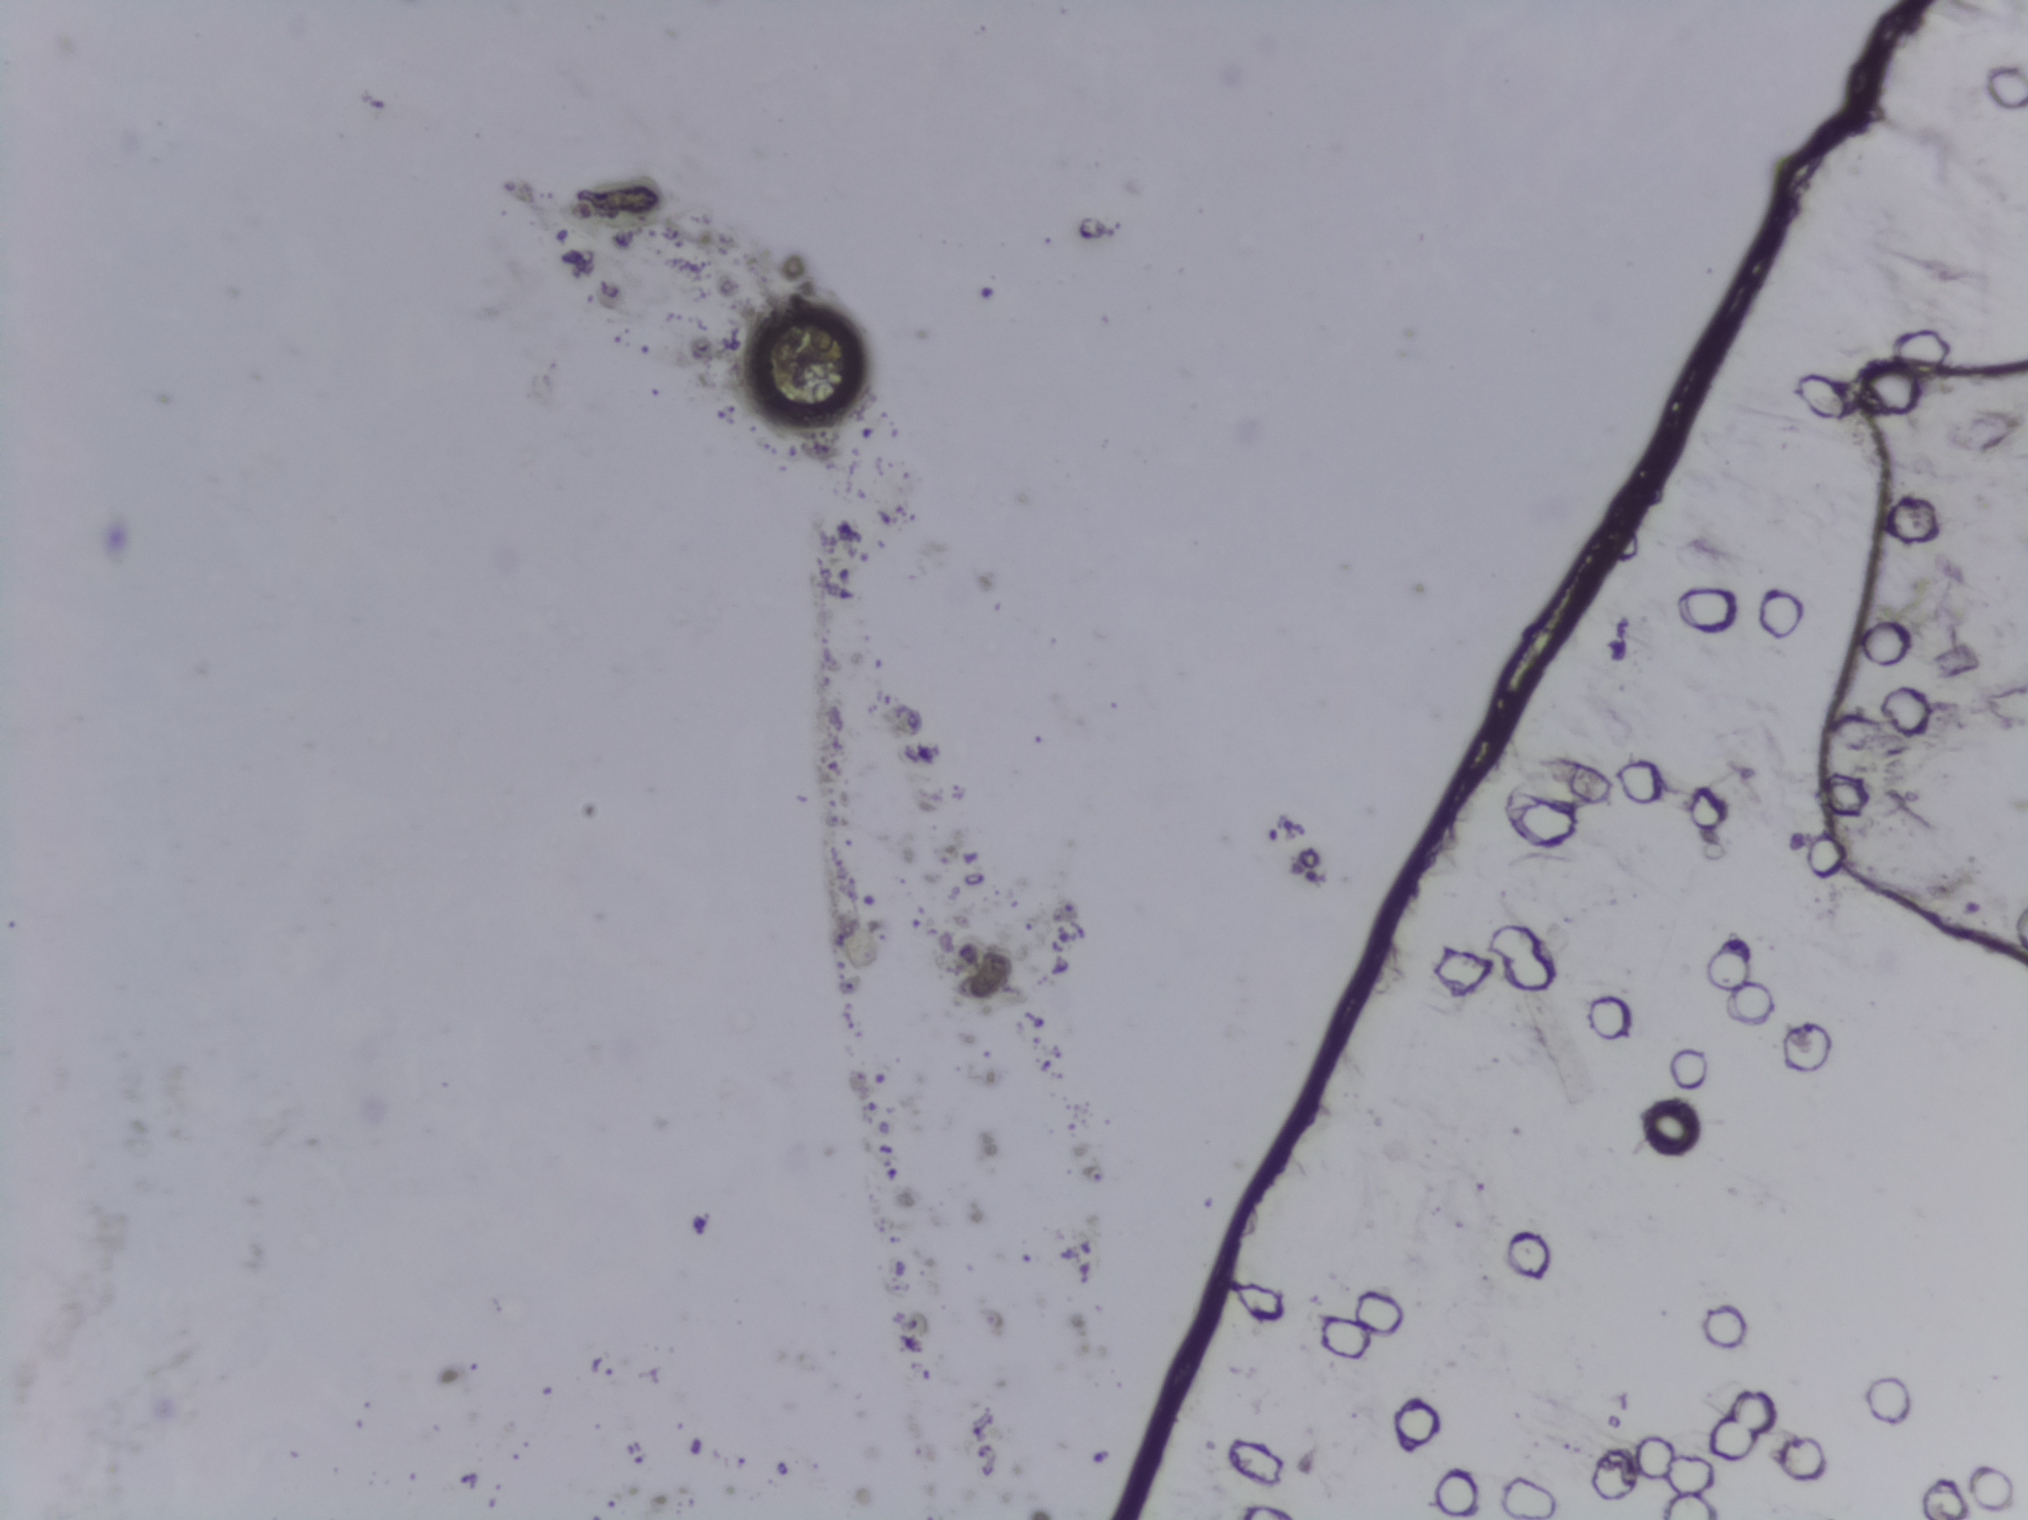
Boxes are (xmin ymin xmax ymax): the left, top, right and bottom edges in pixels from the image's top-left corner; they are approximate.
The expert annotation marks no Schistosoma egg in this field of view.
Urine filter membrane photographed through a 4× microscope objective.